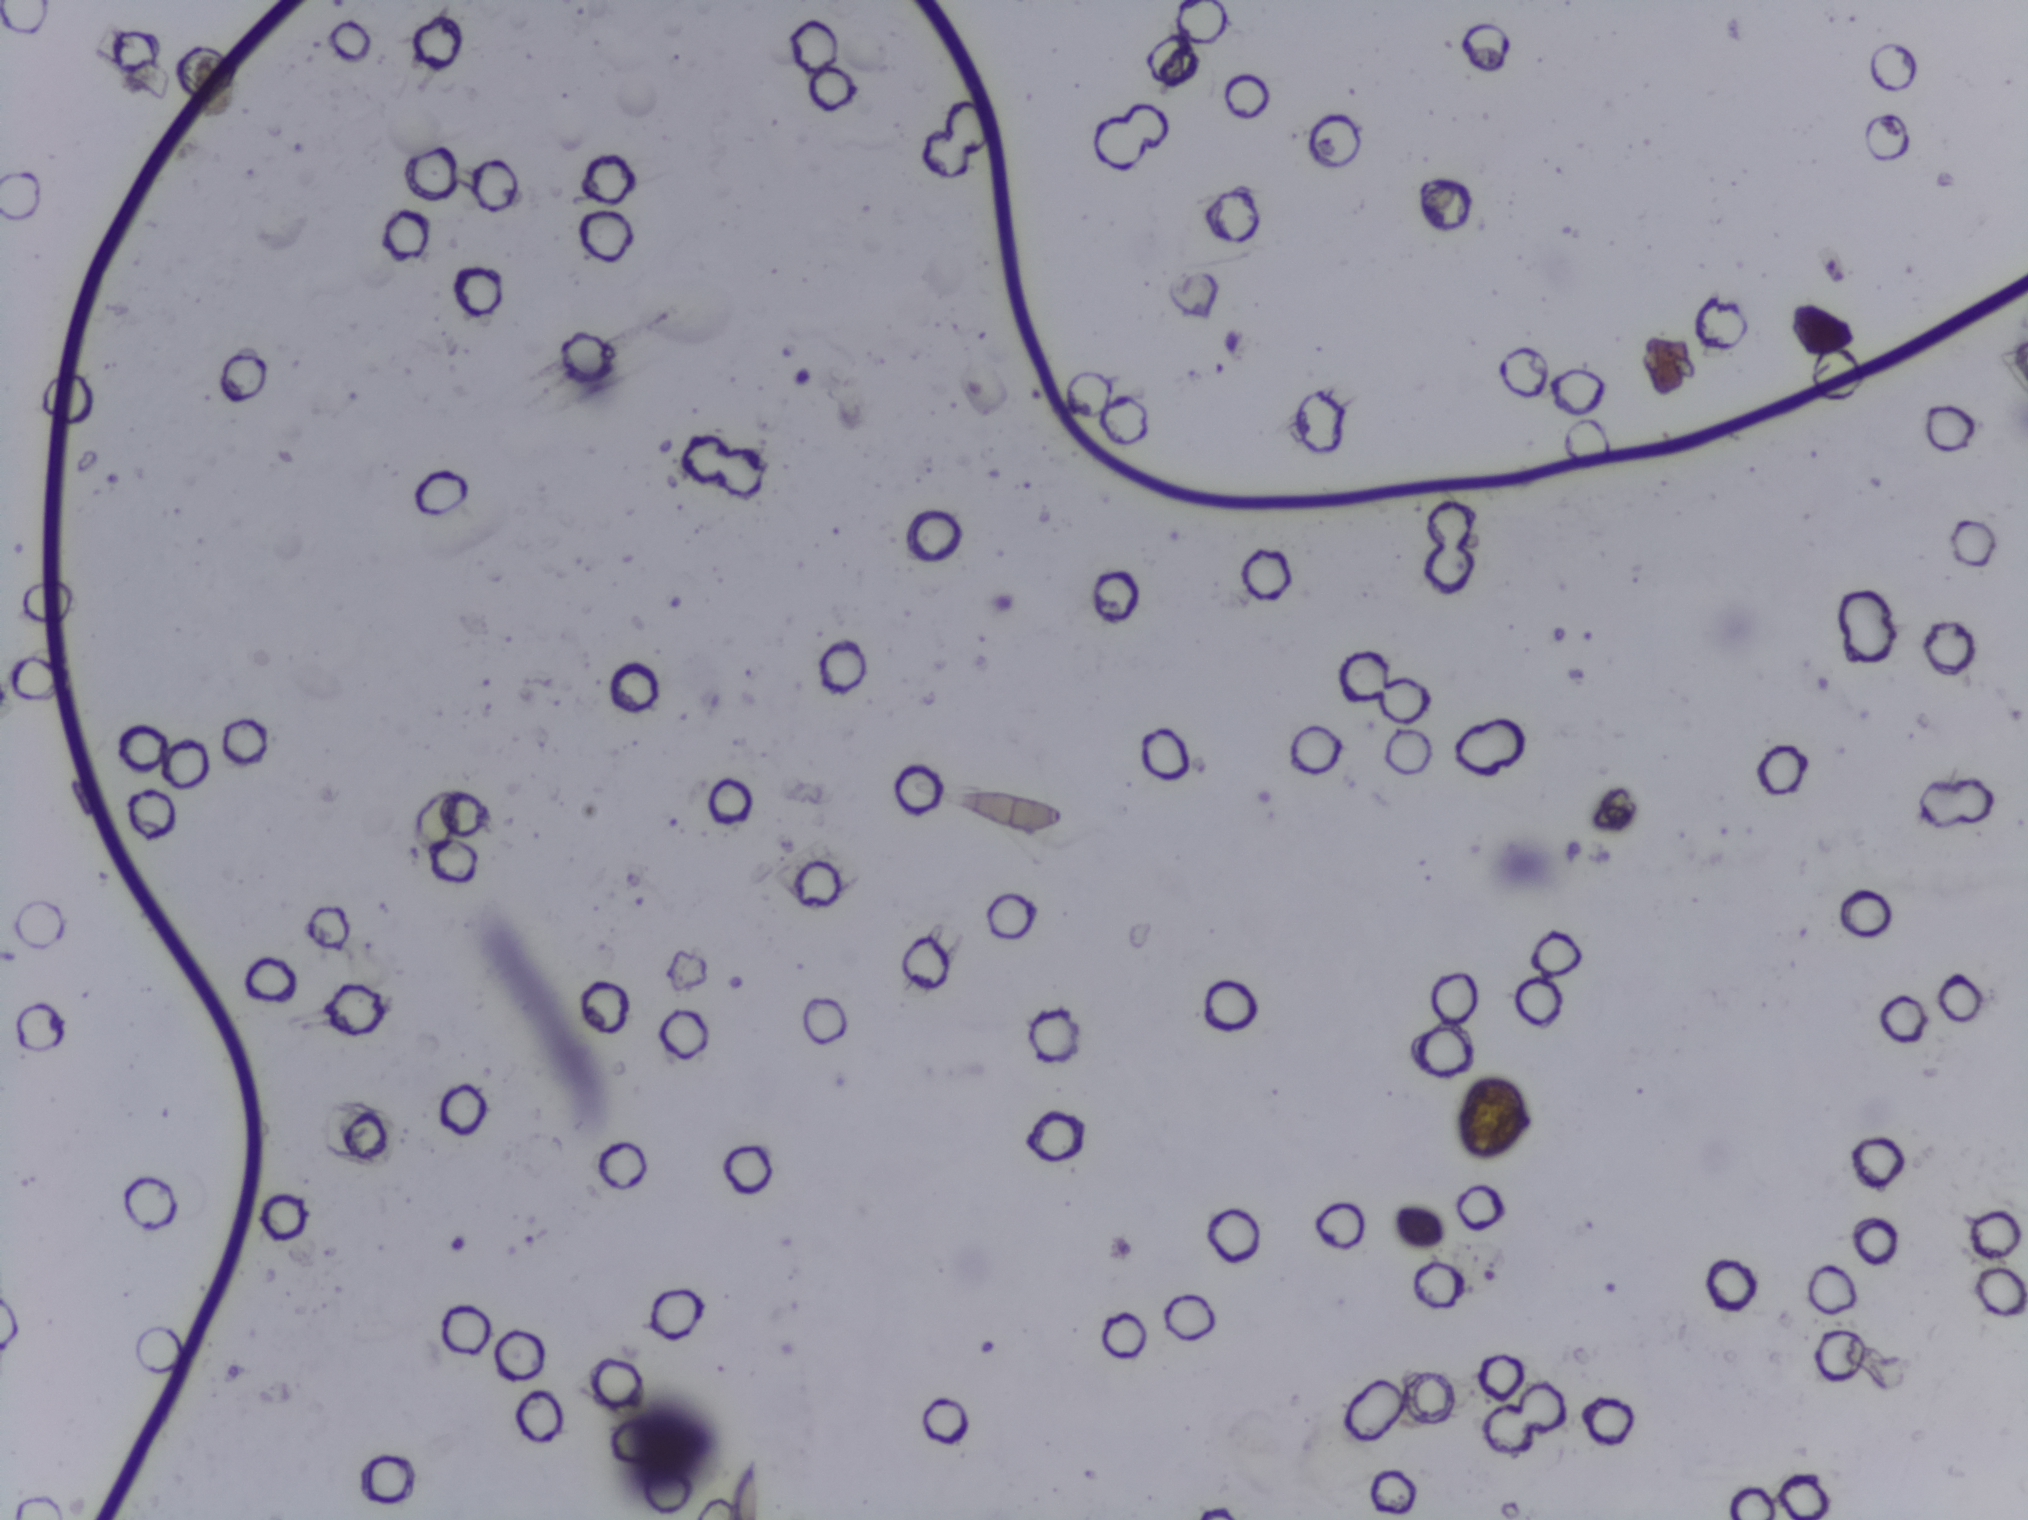
Microscope photograph (4× objective) of a membrane that a urine sample was filtered through.
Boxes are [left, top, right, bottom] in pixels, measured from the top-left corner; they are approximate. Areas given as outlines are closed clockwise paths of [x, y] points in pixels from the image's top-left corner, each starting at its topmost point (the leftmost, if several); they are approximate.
The expert annotation marks no Schistosoma egg in this field of view.